Photograph from an automated digital microscope: urine filter membrane, 4× objective.
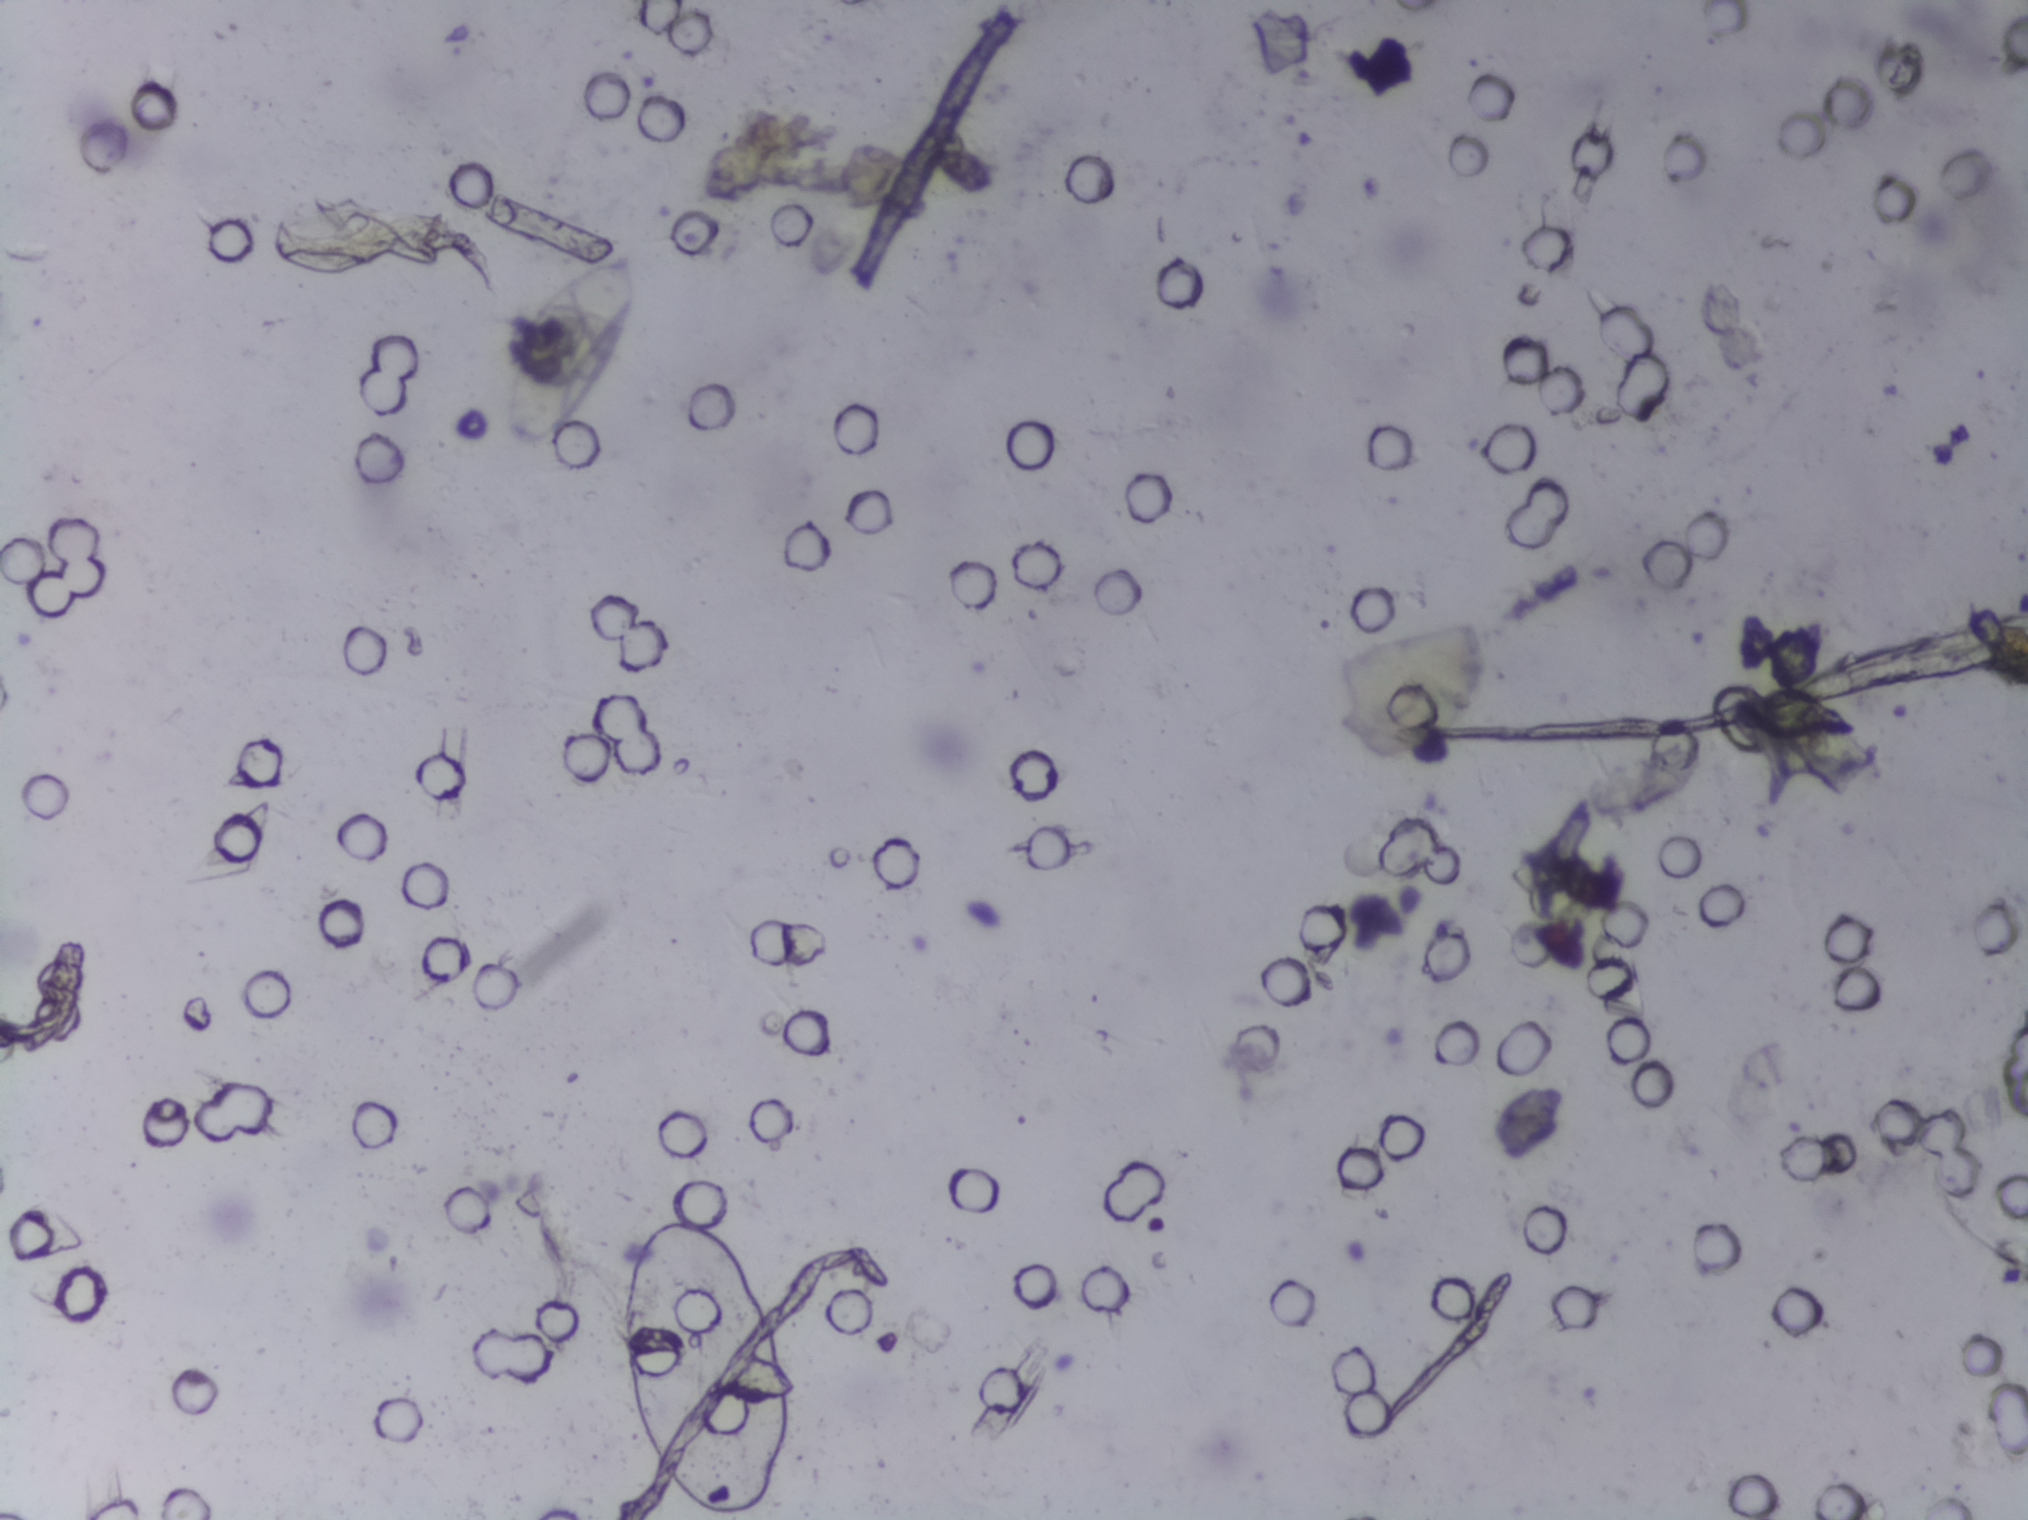
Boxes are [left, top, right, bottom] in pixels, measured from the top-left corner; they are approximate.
Findings: one area outlined as Schistosoma eggs. Location: [502, 252, 639, 447]. Eggs that touch can end up inside the same outlined area. A marked egg may occasionally be S. mansoni rather than S. haematobium.